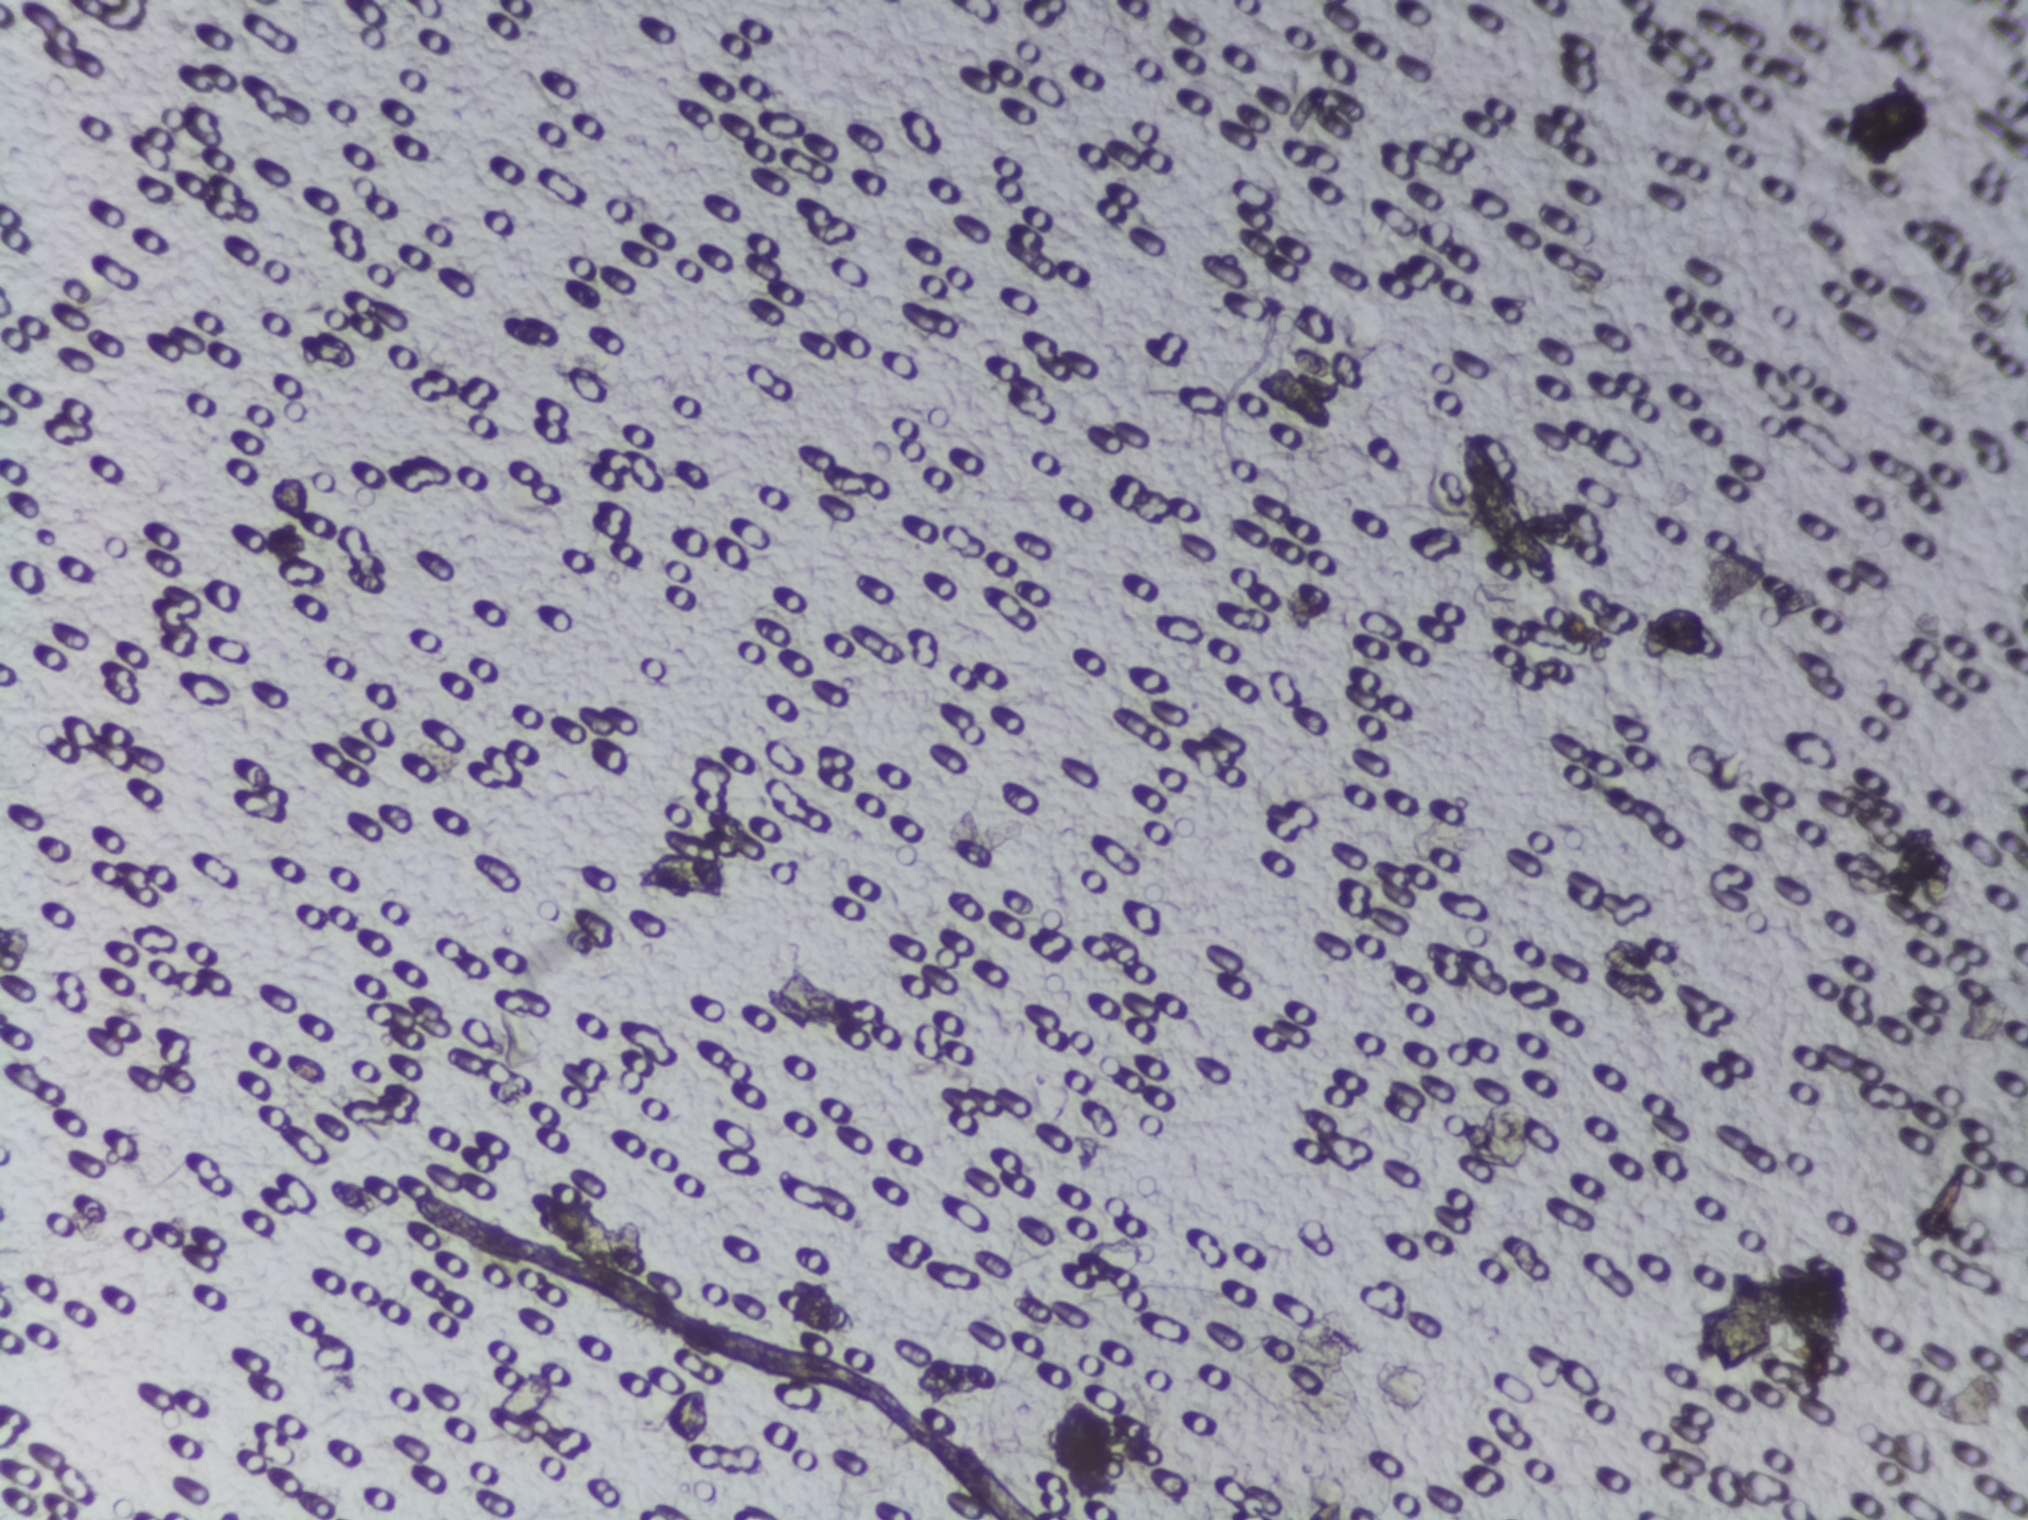
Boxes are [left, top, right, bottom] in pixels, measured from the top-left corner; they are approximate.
The expert annotation outlines Schistosoma eggs at [665, 1387, 710, 1444]. Eggs that touch can end up inside the same outlined area.
One field of view of a urine filter membrane, 4× objective, 2028 × 1520 pixels.